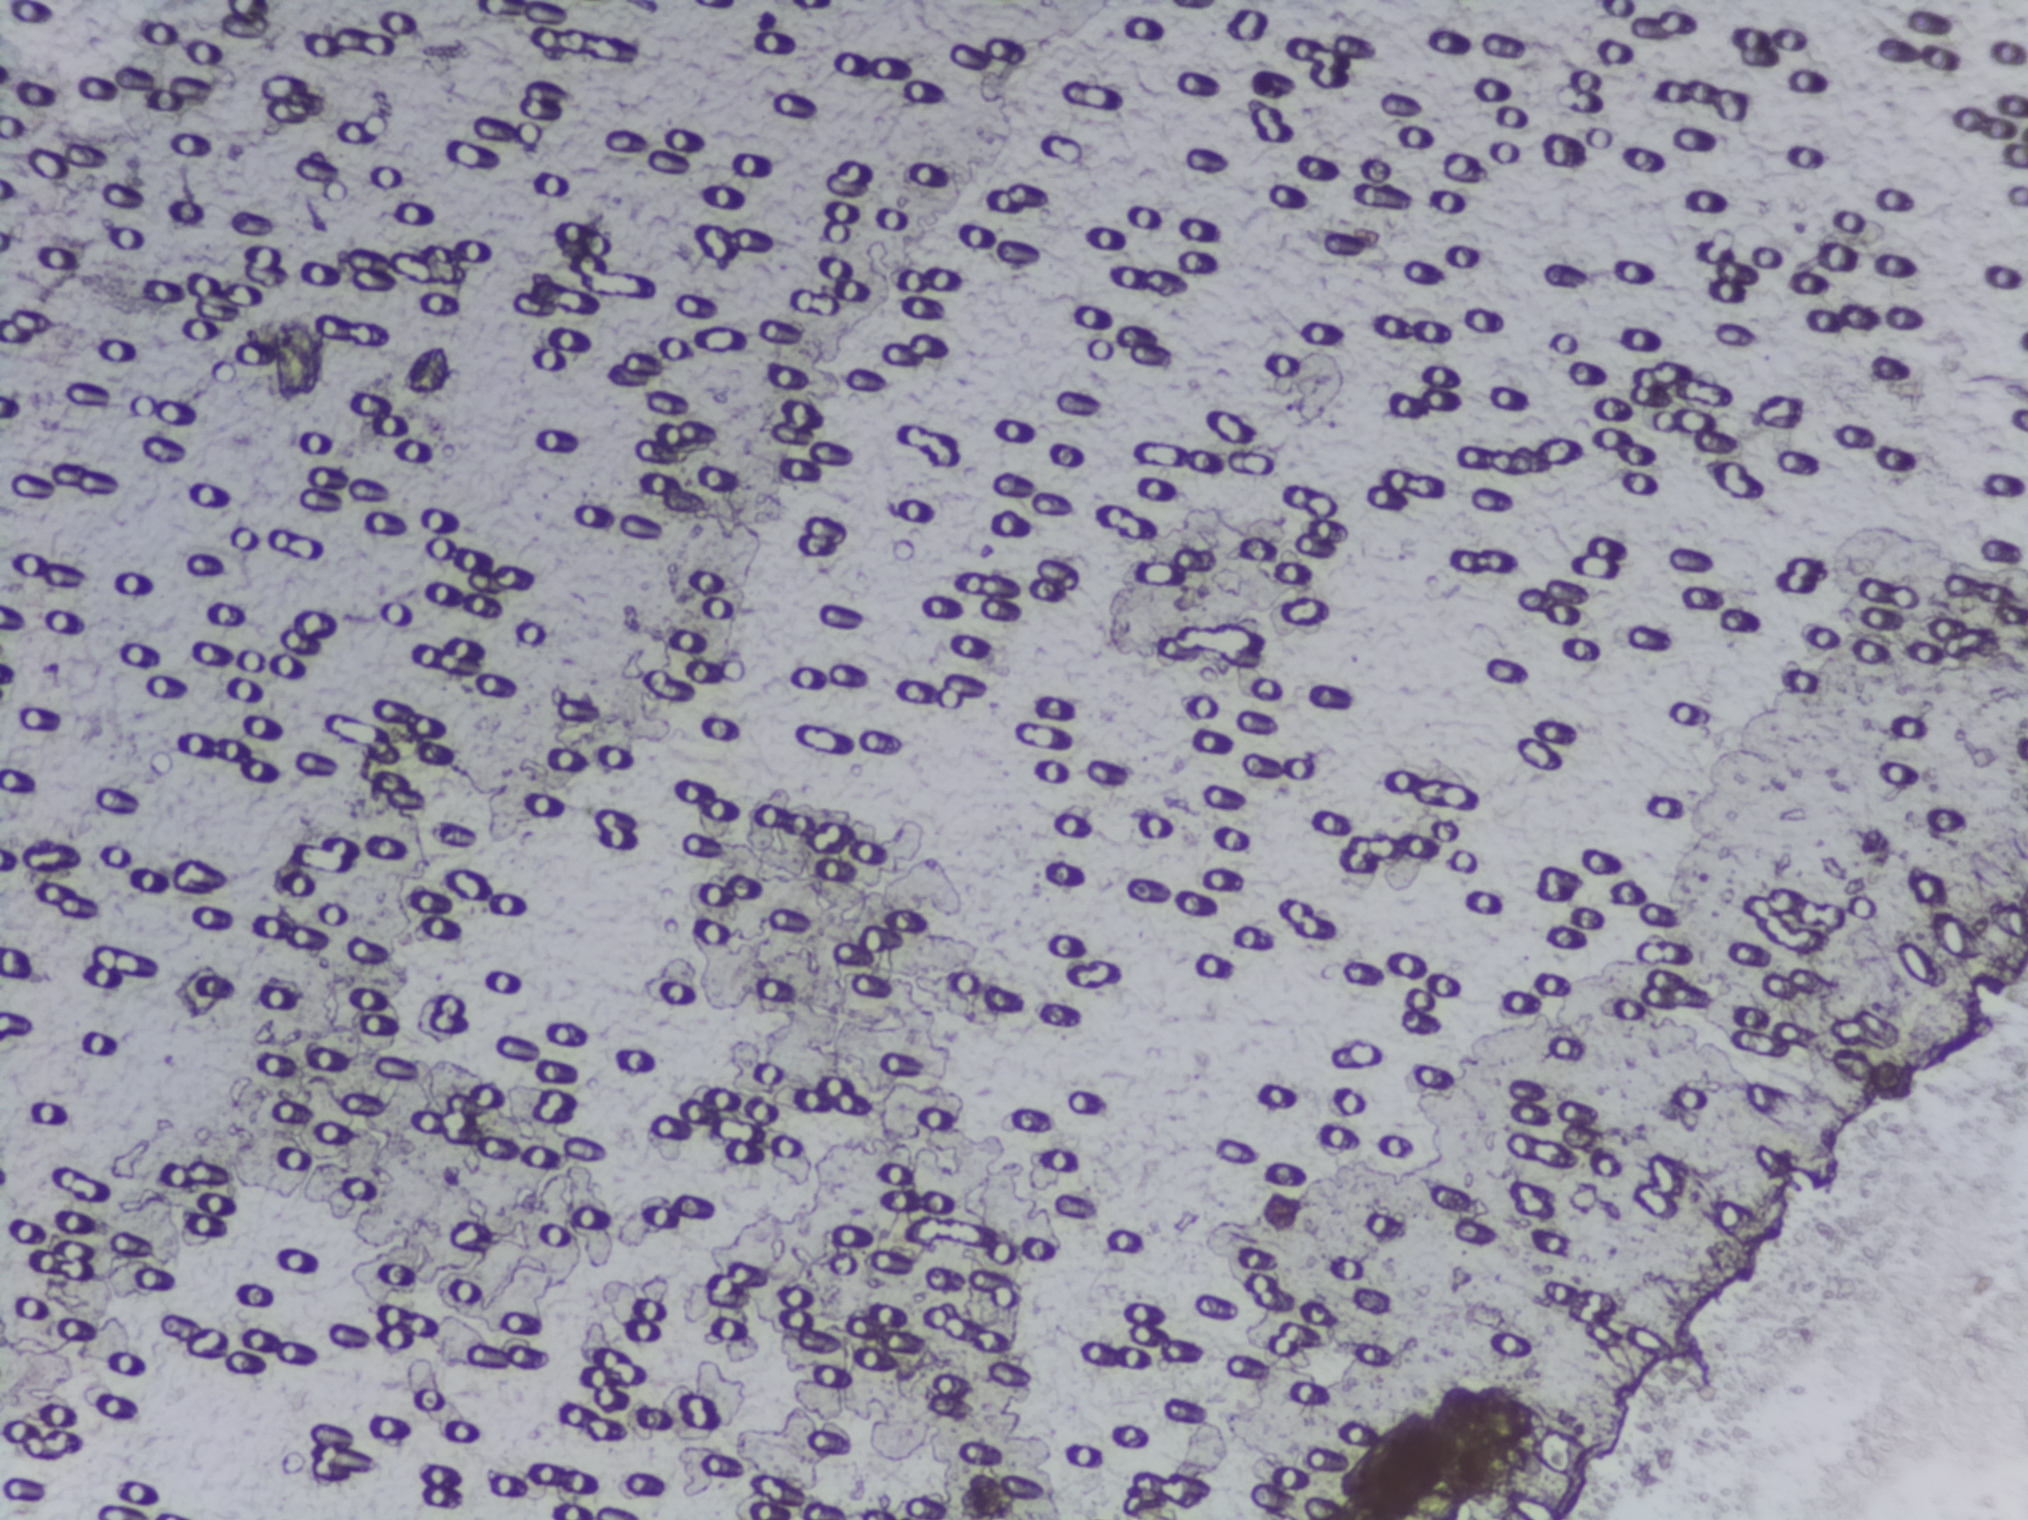
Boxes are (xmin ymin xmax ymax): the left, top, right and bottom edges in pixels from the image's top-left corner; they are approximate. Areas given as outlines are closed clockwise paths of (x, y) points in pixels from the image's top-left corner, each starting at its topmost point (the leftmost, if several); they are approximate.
No area of this image was outlined as a Schistosoma egg.
Photomicrograph of a urine filtration membrane, 4× objective. The field of view is about 1.5 mm × 1.1 mm.